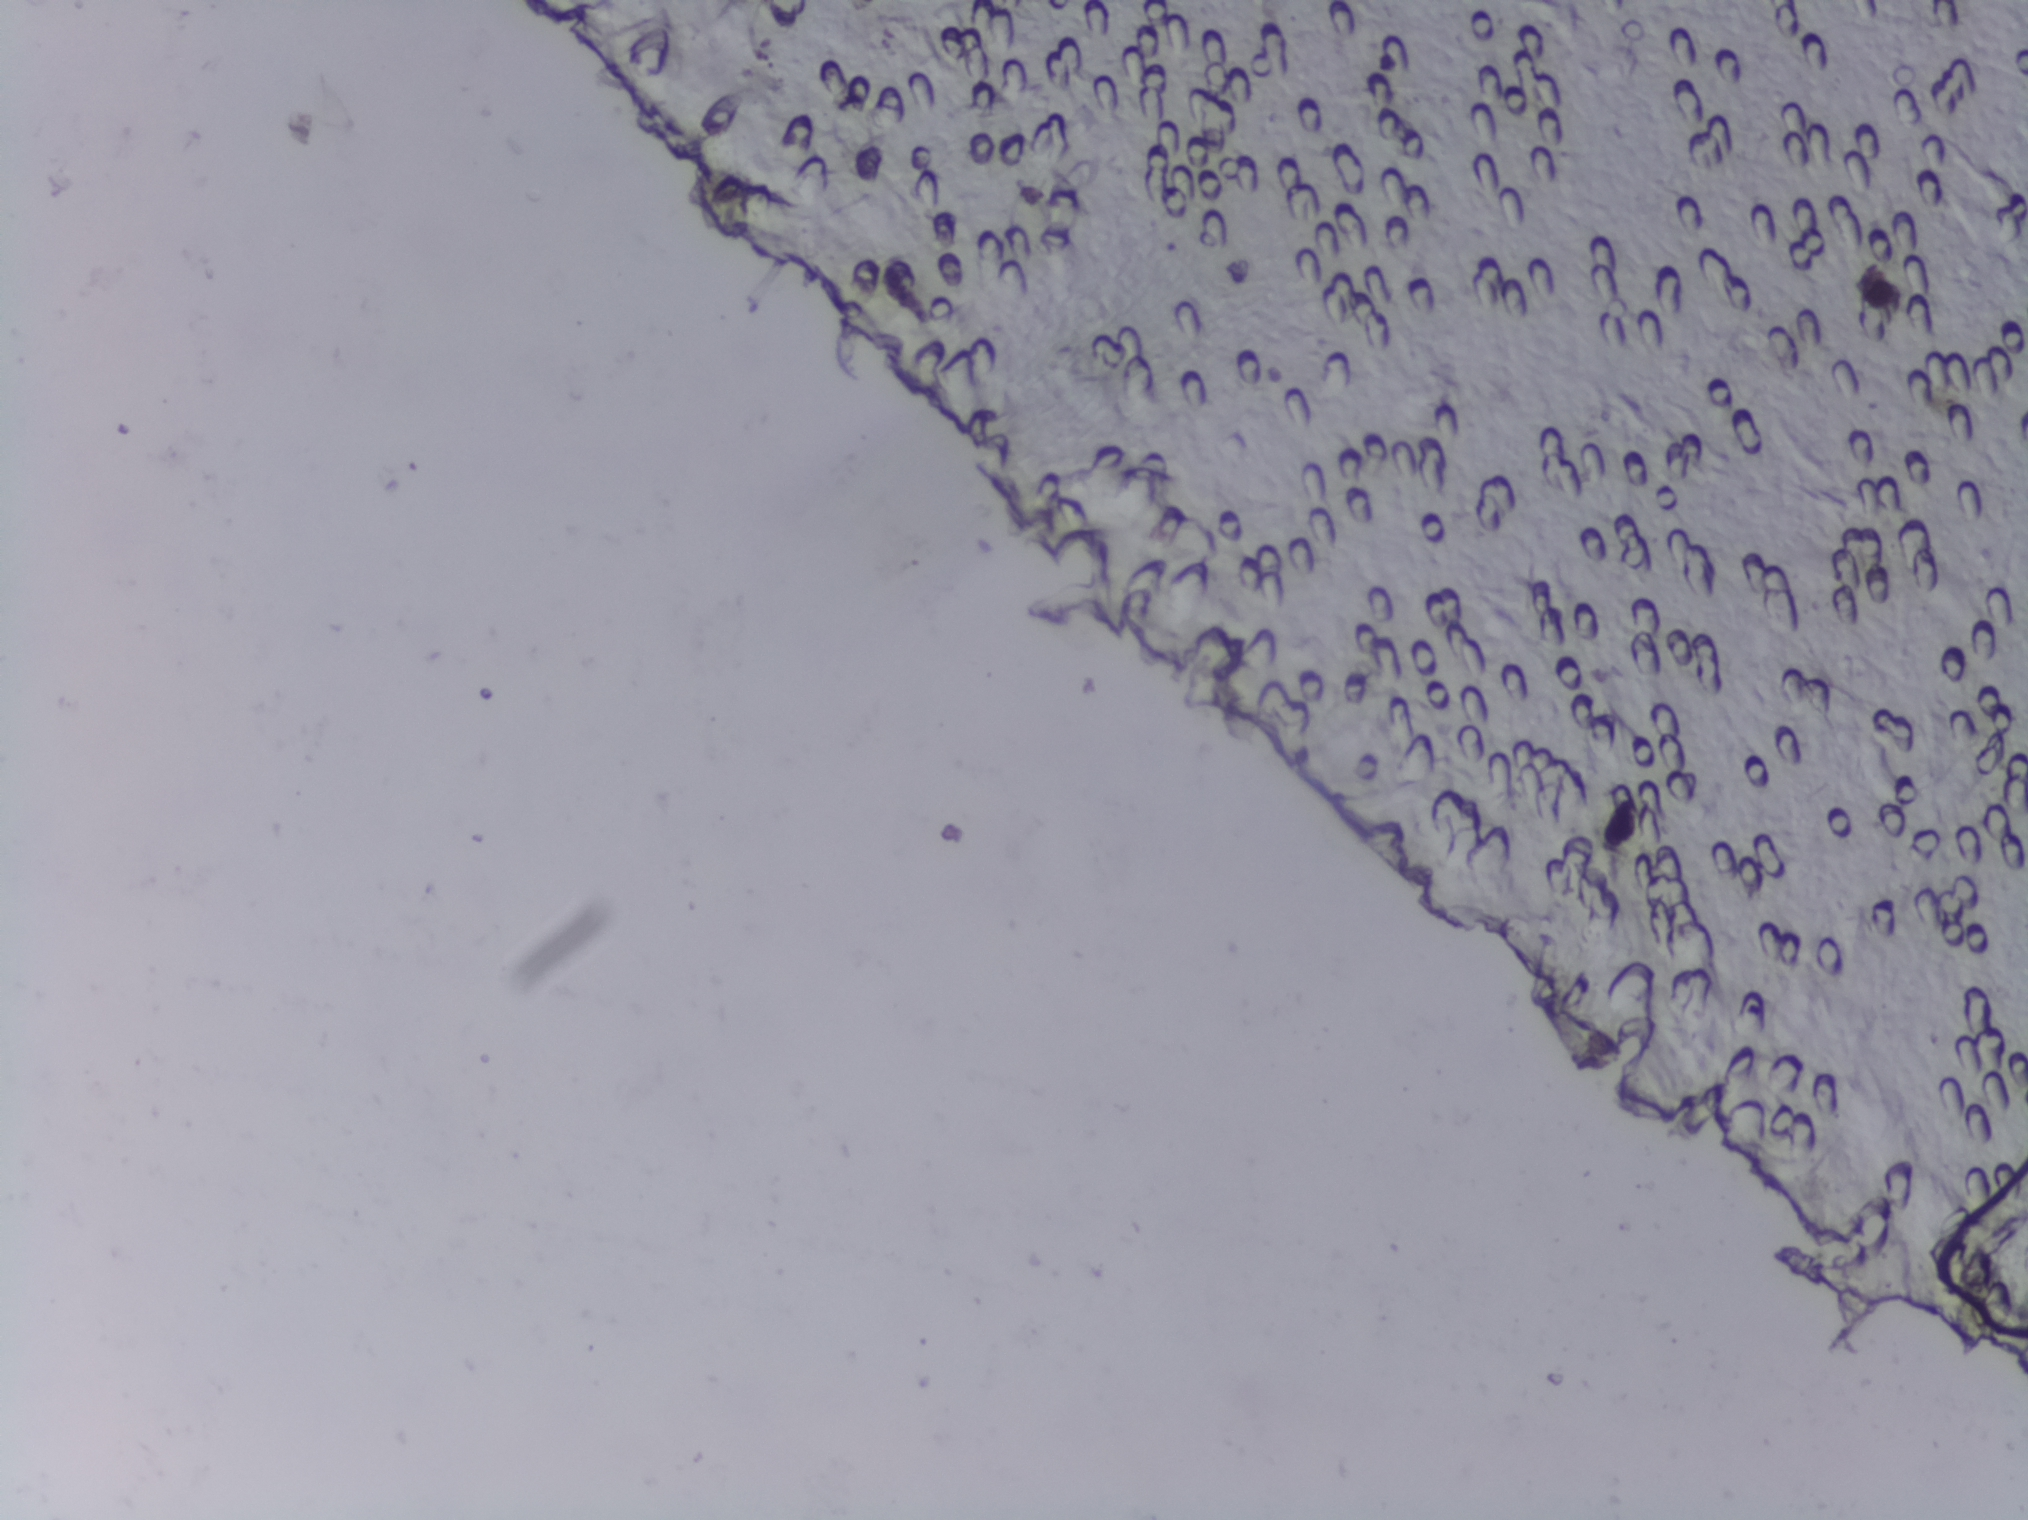
Photograph from an automated digital microscope: urine filter membrane, 4× objective.
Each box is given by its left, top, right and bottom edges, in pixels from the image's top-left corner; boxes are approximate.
Schistosoma eggs: none outlined.